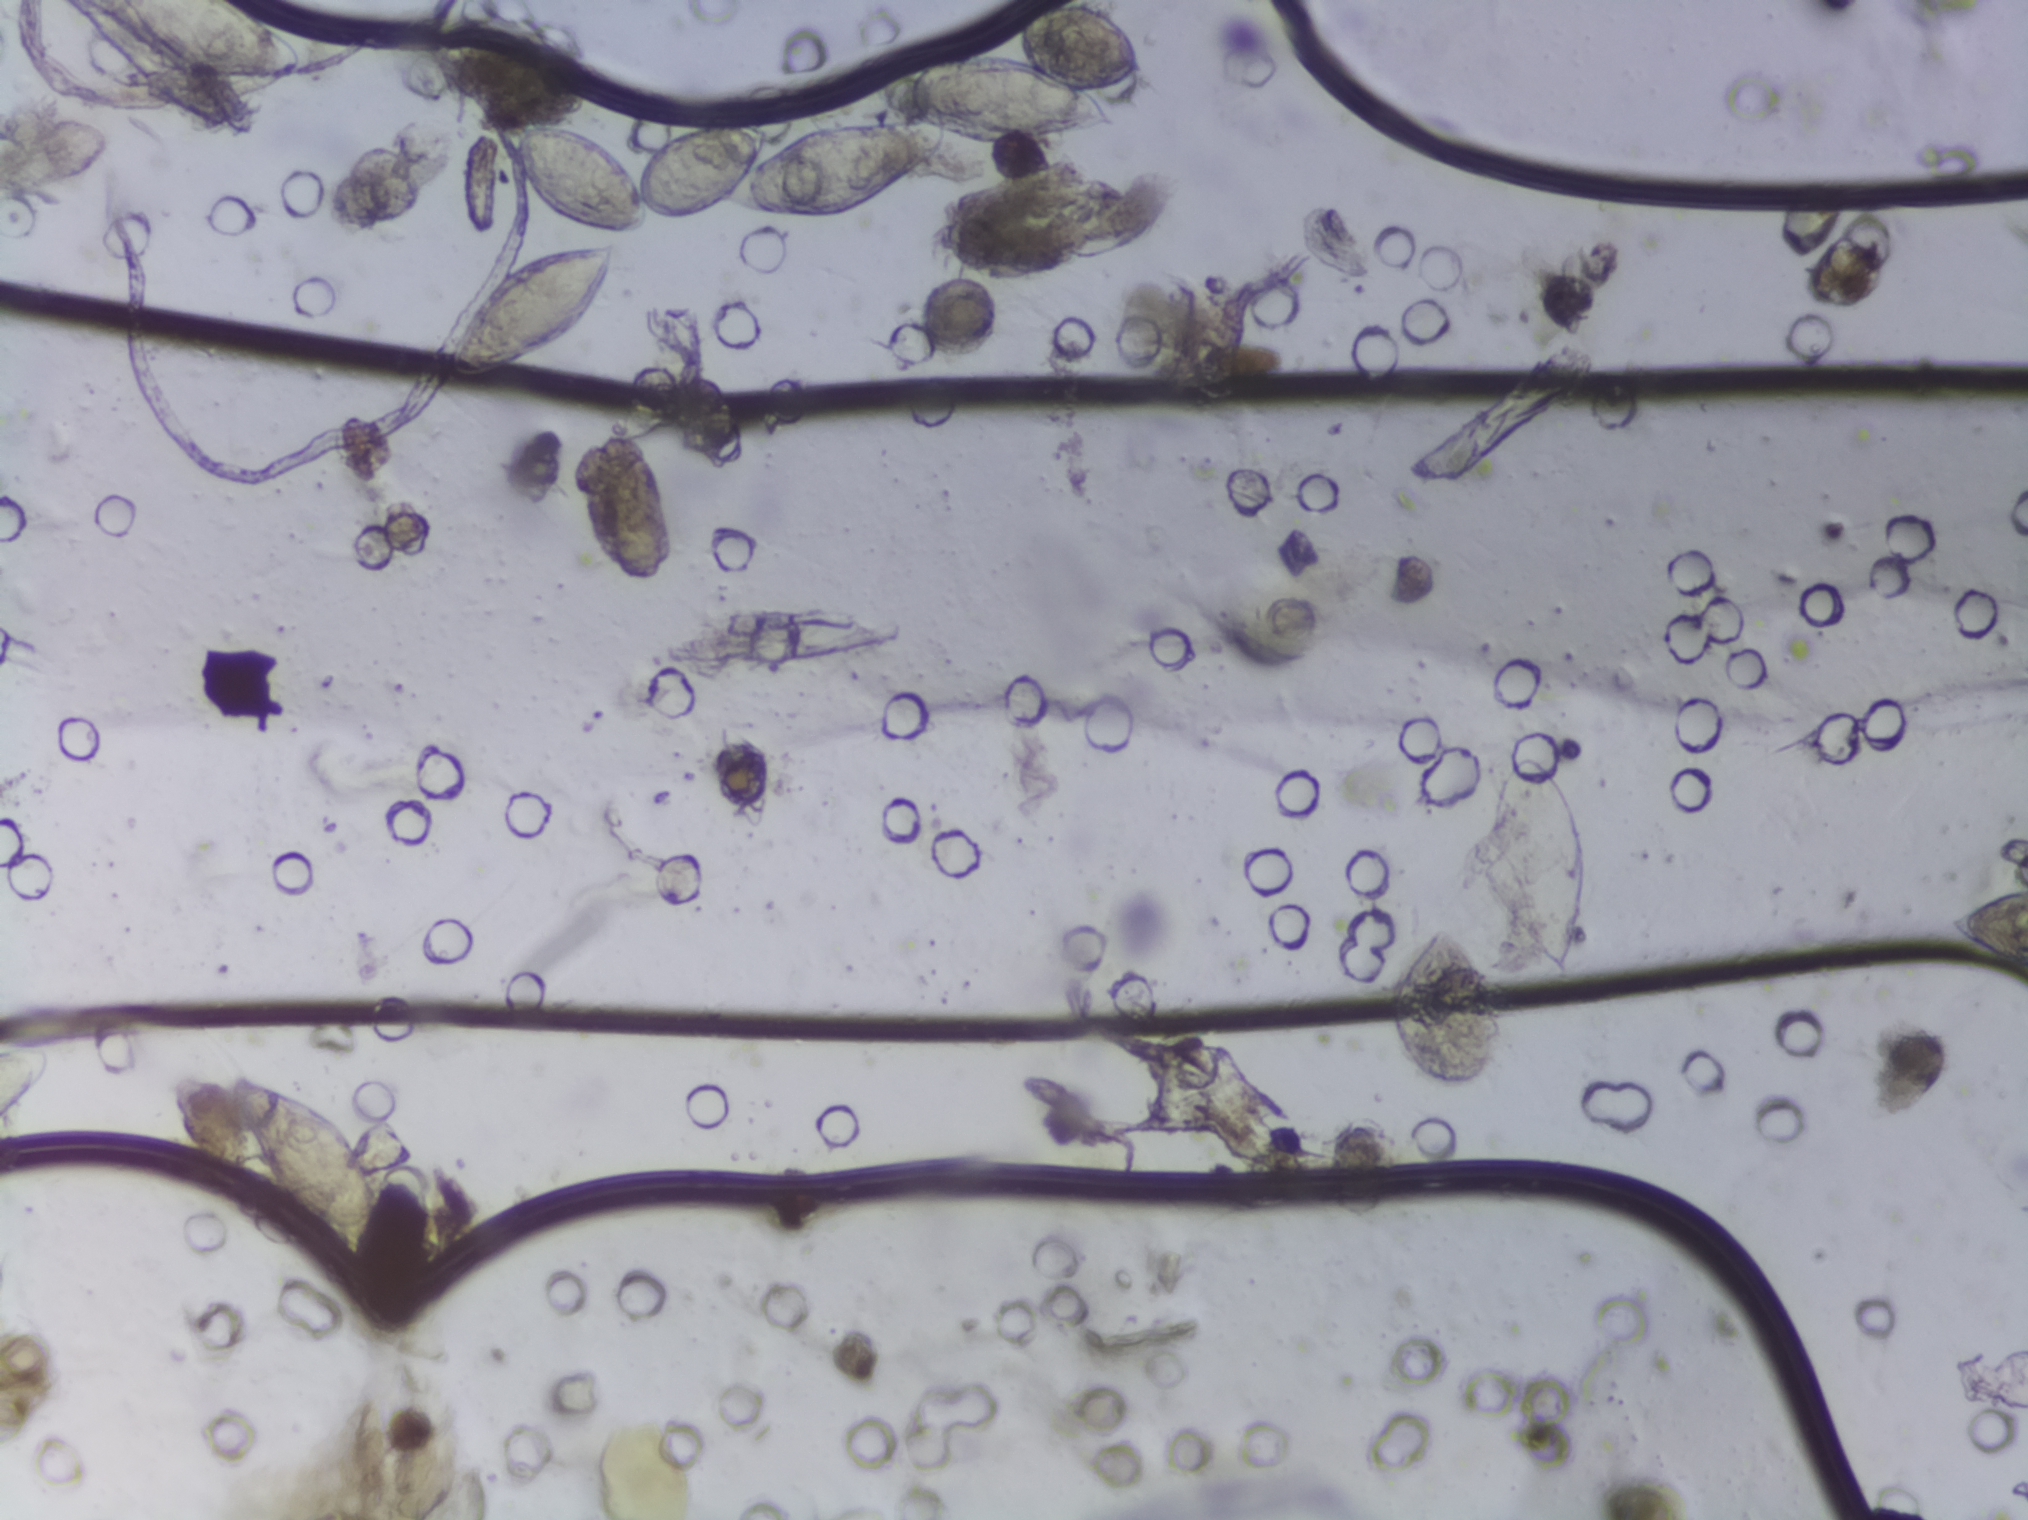
Urine filtration membrane under a 4× objective, photographed by an automated digital microscope.
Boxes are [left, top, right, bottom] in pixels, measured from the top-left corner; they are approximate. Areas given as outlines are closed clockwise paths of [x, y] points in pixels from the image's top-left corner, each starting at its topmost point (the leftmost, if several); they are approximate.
The expert annotation outlines Schistosoma eggs in six areas, left to right: box [0, 1041, 56, 1125] (reaching the left edge of the frame); box [94, 0, 300, 77] (reaching the top edge of the frame); box [222, 1068, 393, 1263]; outline [1065, 0], [1116, 17], [1149, 66], [1146, 78], [1102, 96], [1114, 123], [1022, 144], [964, 141], [945, 132], [915, 176], [837, 221], [751, 214], [736, 204], [693, 221], [658, 215], [651, 232], [616, 239], [617, 263], [607, 291], [577, 334], [505, 373], [454, 378], [449, 348], [476, 319], [509, 262], [599, 237], [566, 229], [519, 177], [501, 143], [504, 119], [527, 114], [581, 126], [637, 169], [649, 142], [699, 118], [762, 121], [770, 130], [769, 146], [816, 123], [896, 116], [878, 89], [905, 66], [987, 50], [1020, 58], [1010, 38], [1013, 18] (a cluster of eggs; reaching the top edge of the frame); box [1481, 749, 1588, 979]; box [1947, 886, 2027, 981] (reaching the right edge of the frame). About 4.3% of the image's pixels are marked (the marked pixels themselves, not the boxes and the outline around them). Eggs that touch can end up inside the same outlined area.